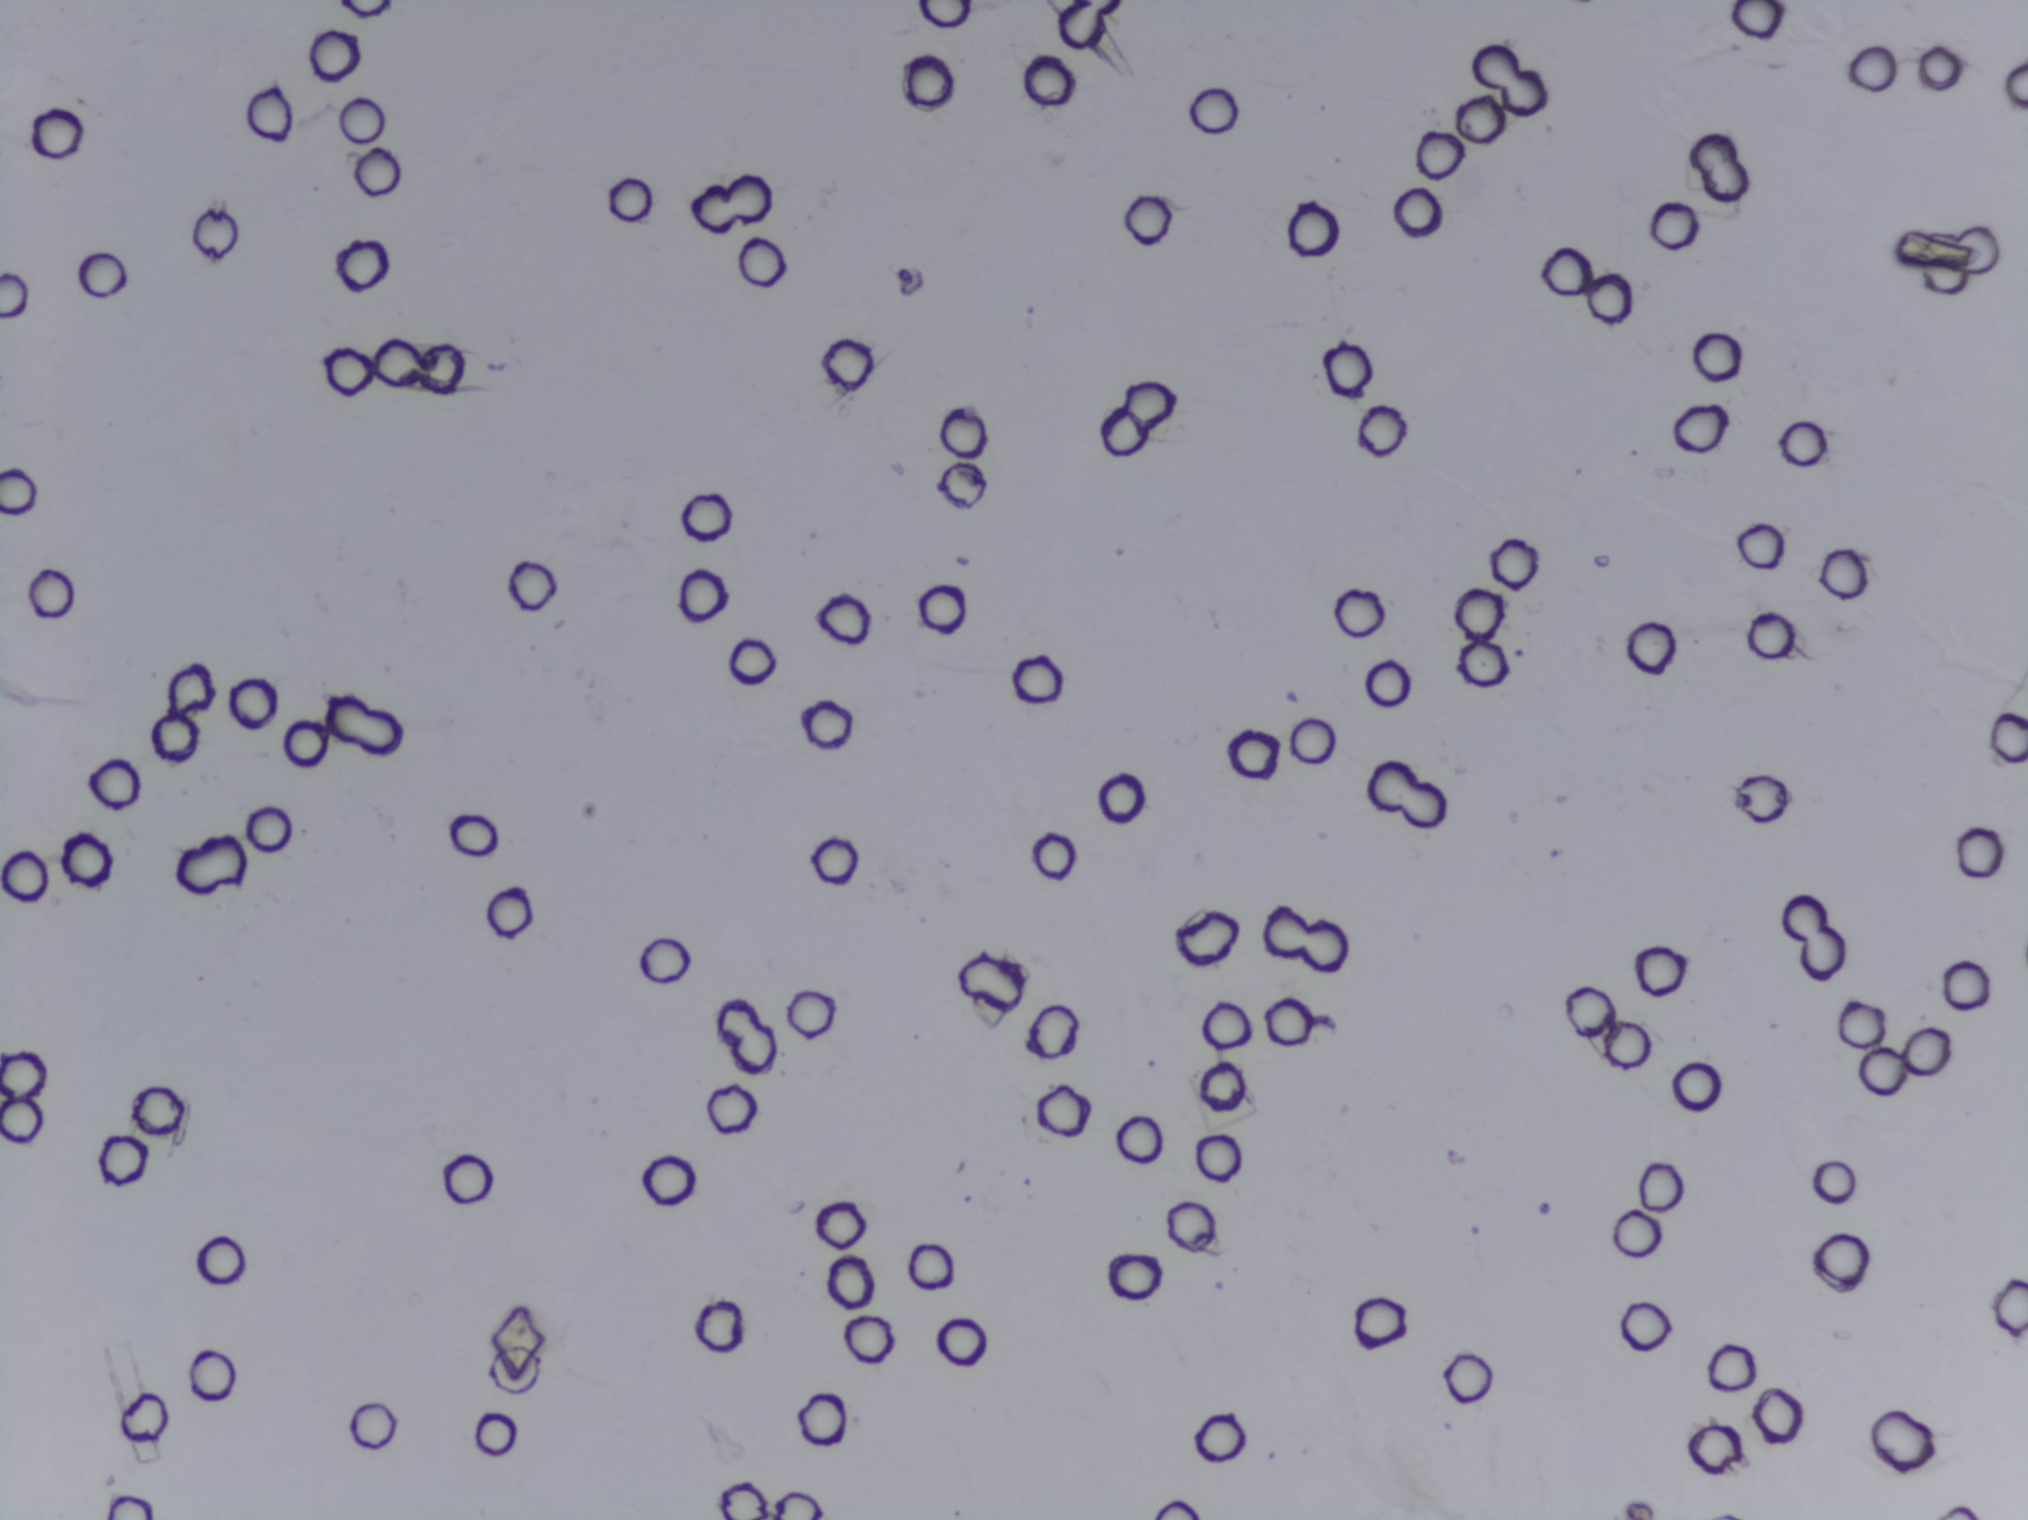
One field of view of a urine filter membrane, 4× objective, 2028 × 1520 pixels. Field of view: about 1.5 mm wide and 1.1 mm high.
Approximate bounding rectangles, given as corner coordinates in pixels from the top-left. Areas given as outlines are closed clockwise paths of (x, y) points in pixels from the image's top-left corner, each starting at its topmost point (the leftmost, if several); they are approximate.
No area of this image was outlined as a Schistosoma egg.